Urine filter membrane photographed through a 4× microscope objective.
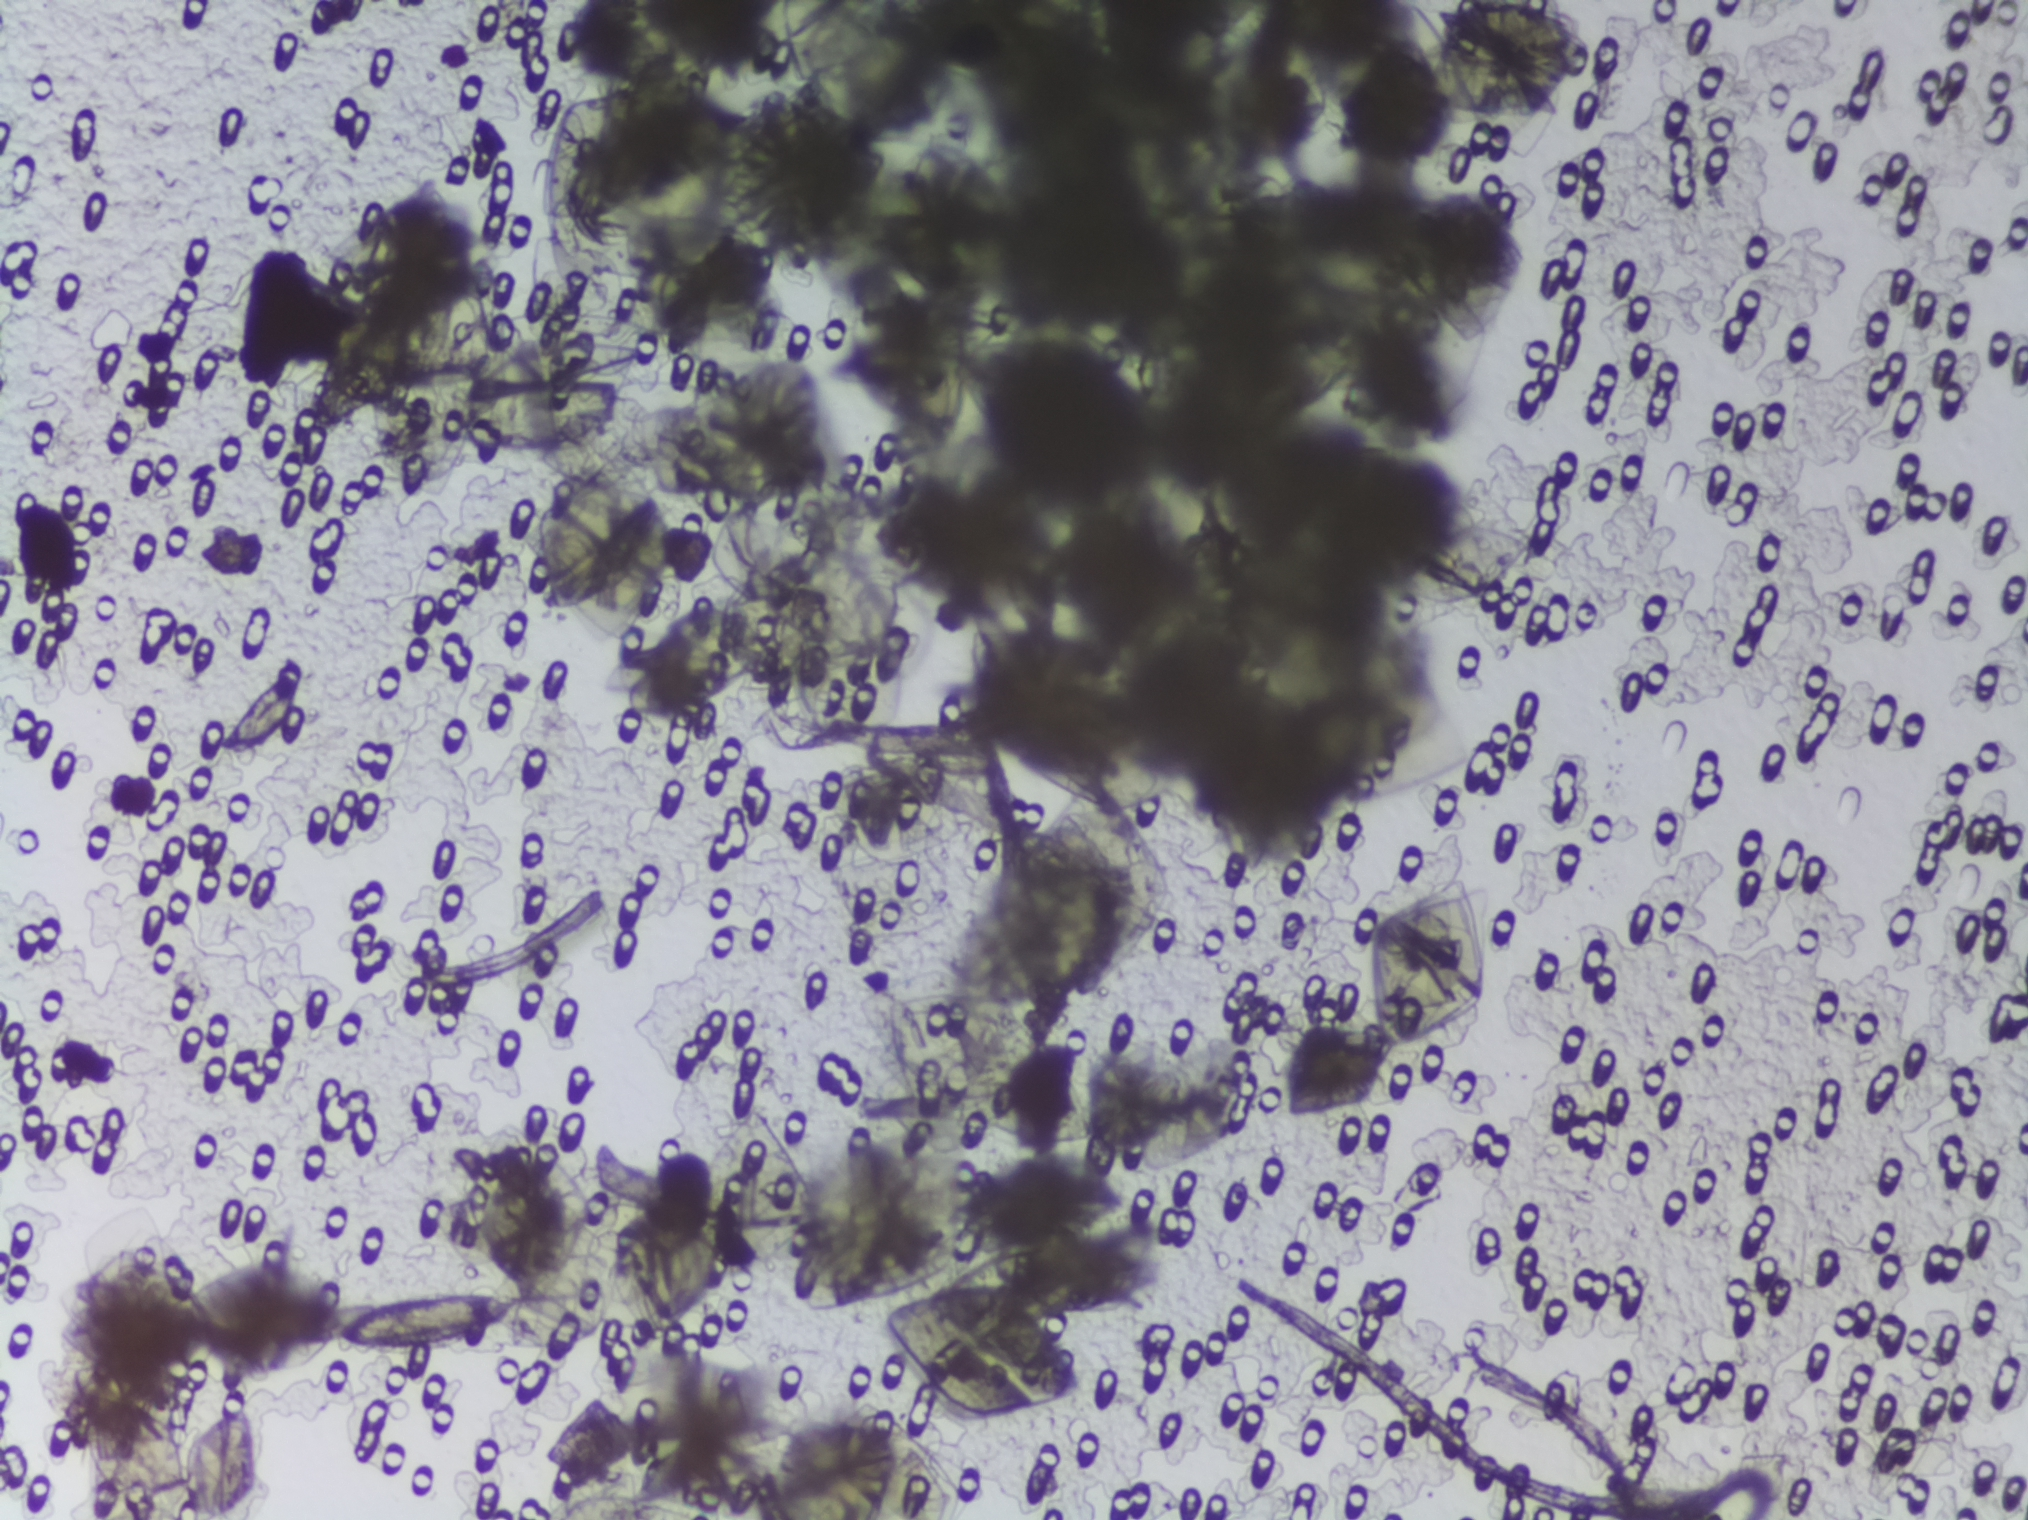
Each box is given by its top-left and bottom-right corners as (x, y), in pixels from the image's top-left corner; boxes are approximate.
Areas outlined as Schistosoma eggs, left to right:
1. top-left (213, 666), bottom-right (303, 752)
2. top-left (330, 1286), bottom-right (520, 1358)
An outlined area can hold more than one egg.